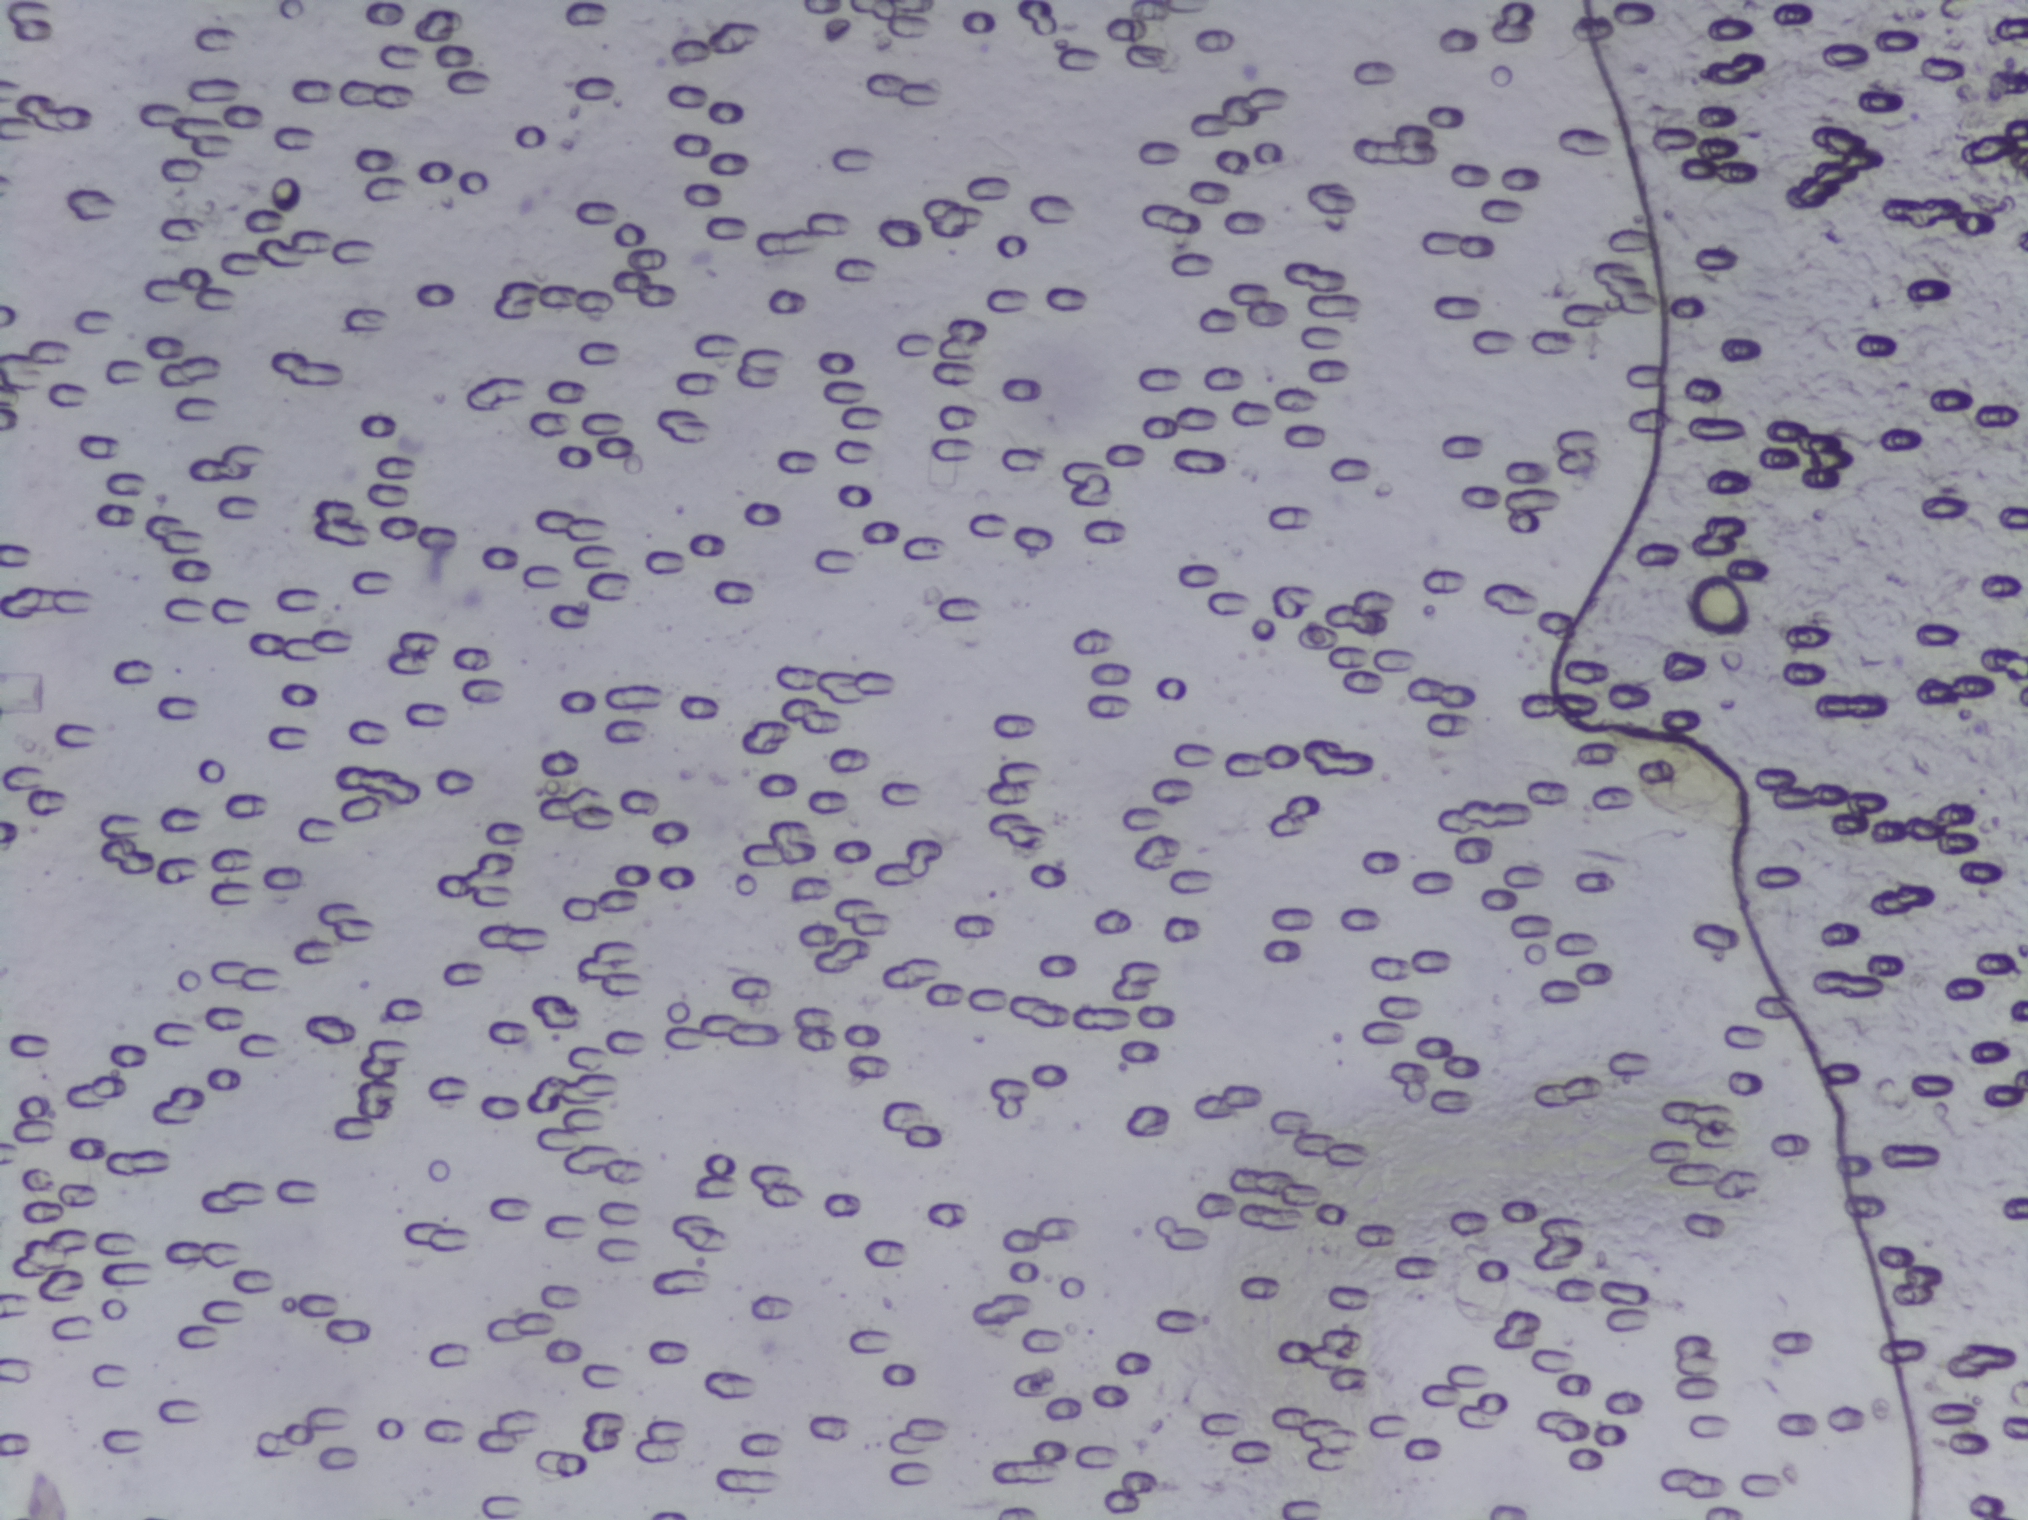
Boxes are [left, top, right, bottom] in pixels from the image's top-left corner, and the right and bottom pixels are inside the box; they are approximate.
{"schistosoma_egg_areas_xyxy_px": [[1598, 720, 1750, 831]]}
An outlined area can hold more than one egg. Any one outlined egg may, rarely, be S. mansoni rather than S. haematobium.
One field of view of a urine filter membrane, 4× objective, 2028 × 1520 pixels. The field of view is about 1.5 mm × 1.1 mm.